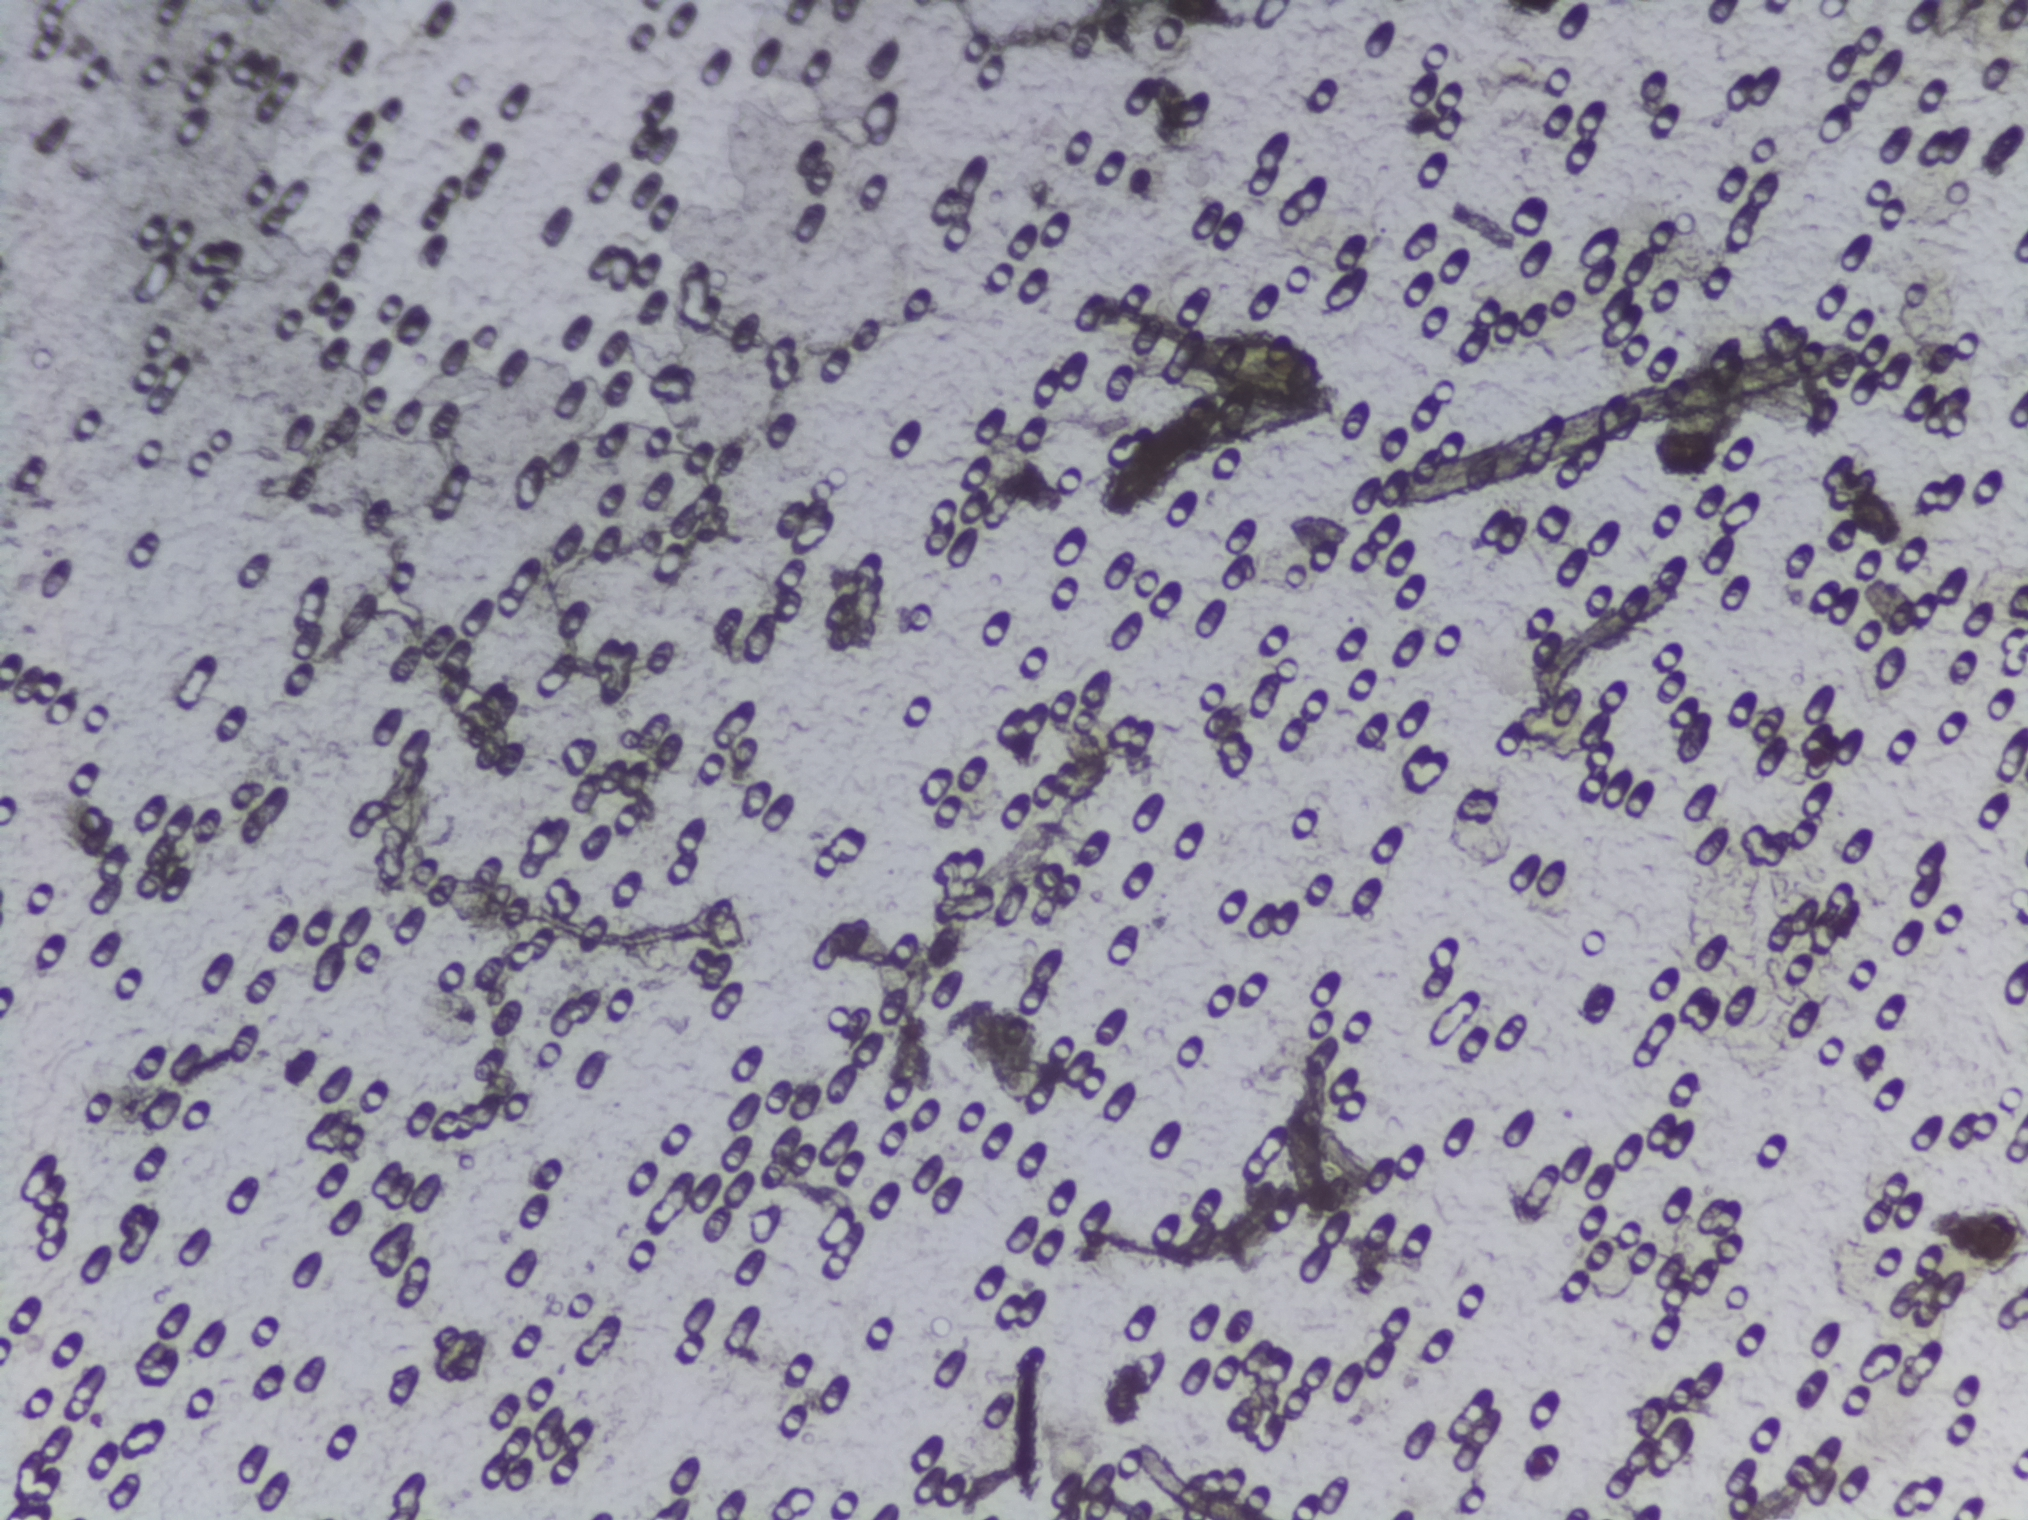
Photomicrograph of a urine filtration membrane, 4× objective. The field of view is about 1.5 mm × 1.1 mm.
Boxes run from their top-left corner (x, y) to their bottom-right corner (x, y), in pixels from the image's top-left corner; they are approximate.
The expert annotation outlines no Schistosoma egg in this image.